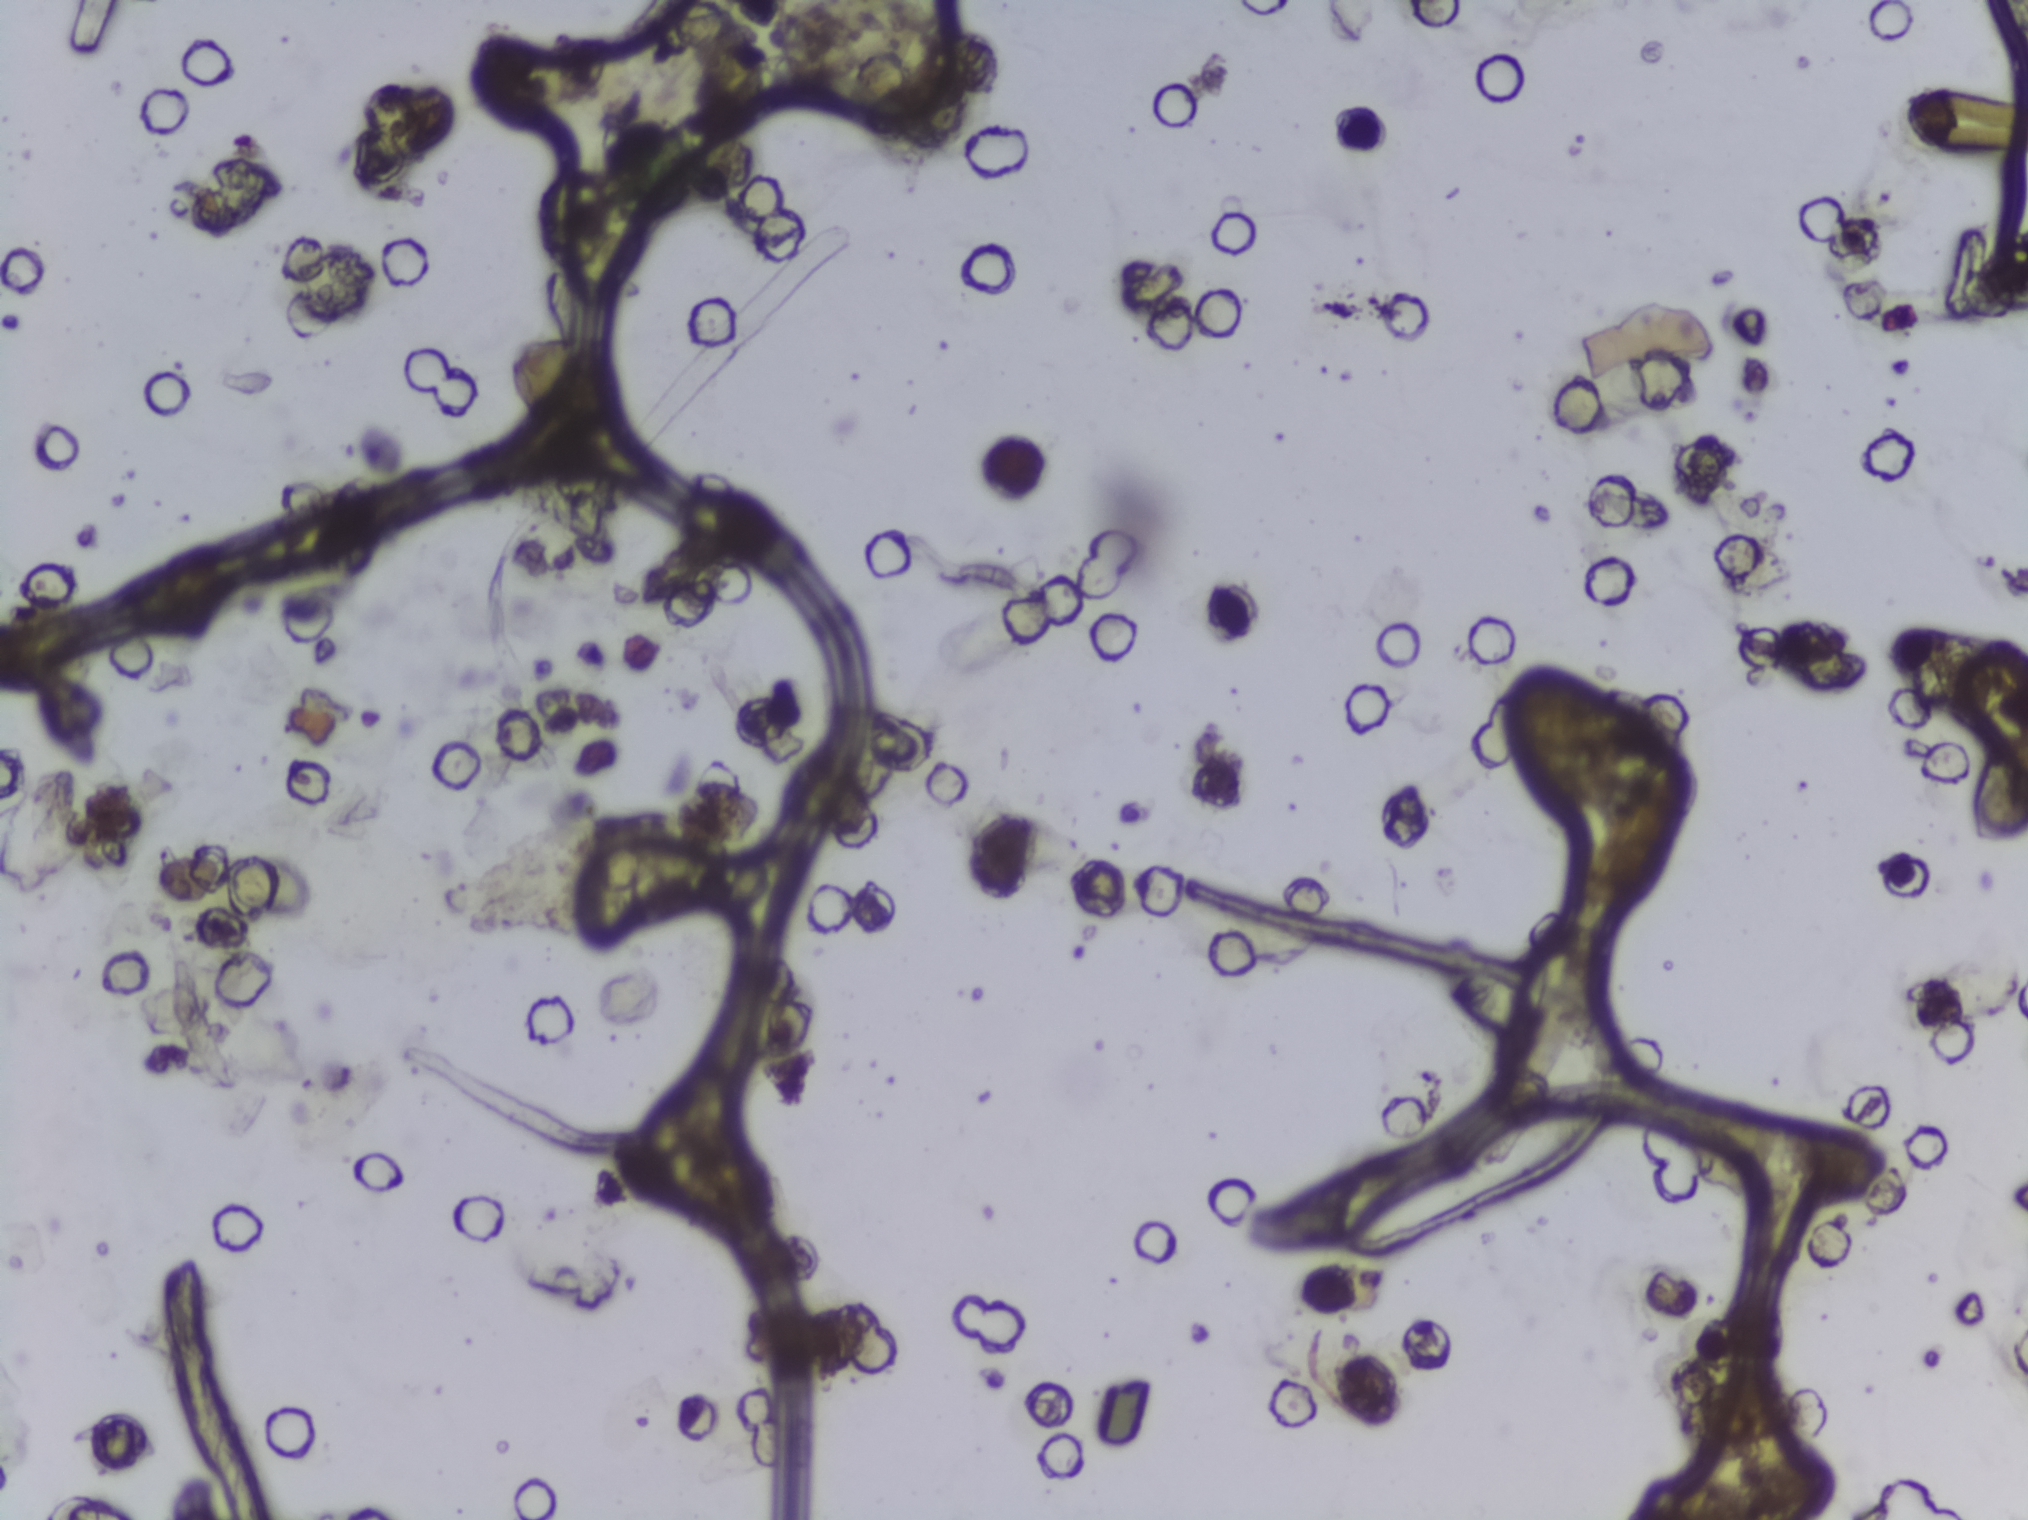
One field of view of a urine filter membrane, 4× objective, 2028 × 1520 pixels.
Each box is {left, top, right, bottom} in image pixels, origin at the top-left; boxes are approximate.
The expert annotation outlines no Schistosoma egg in this image.